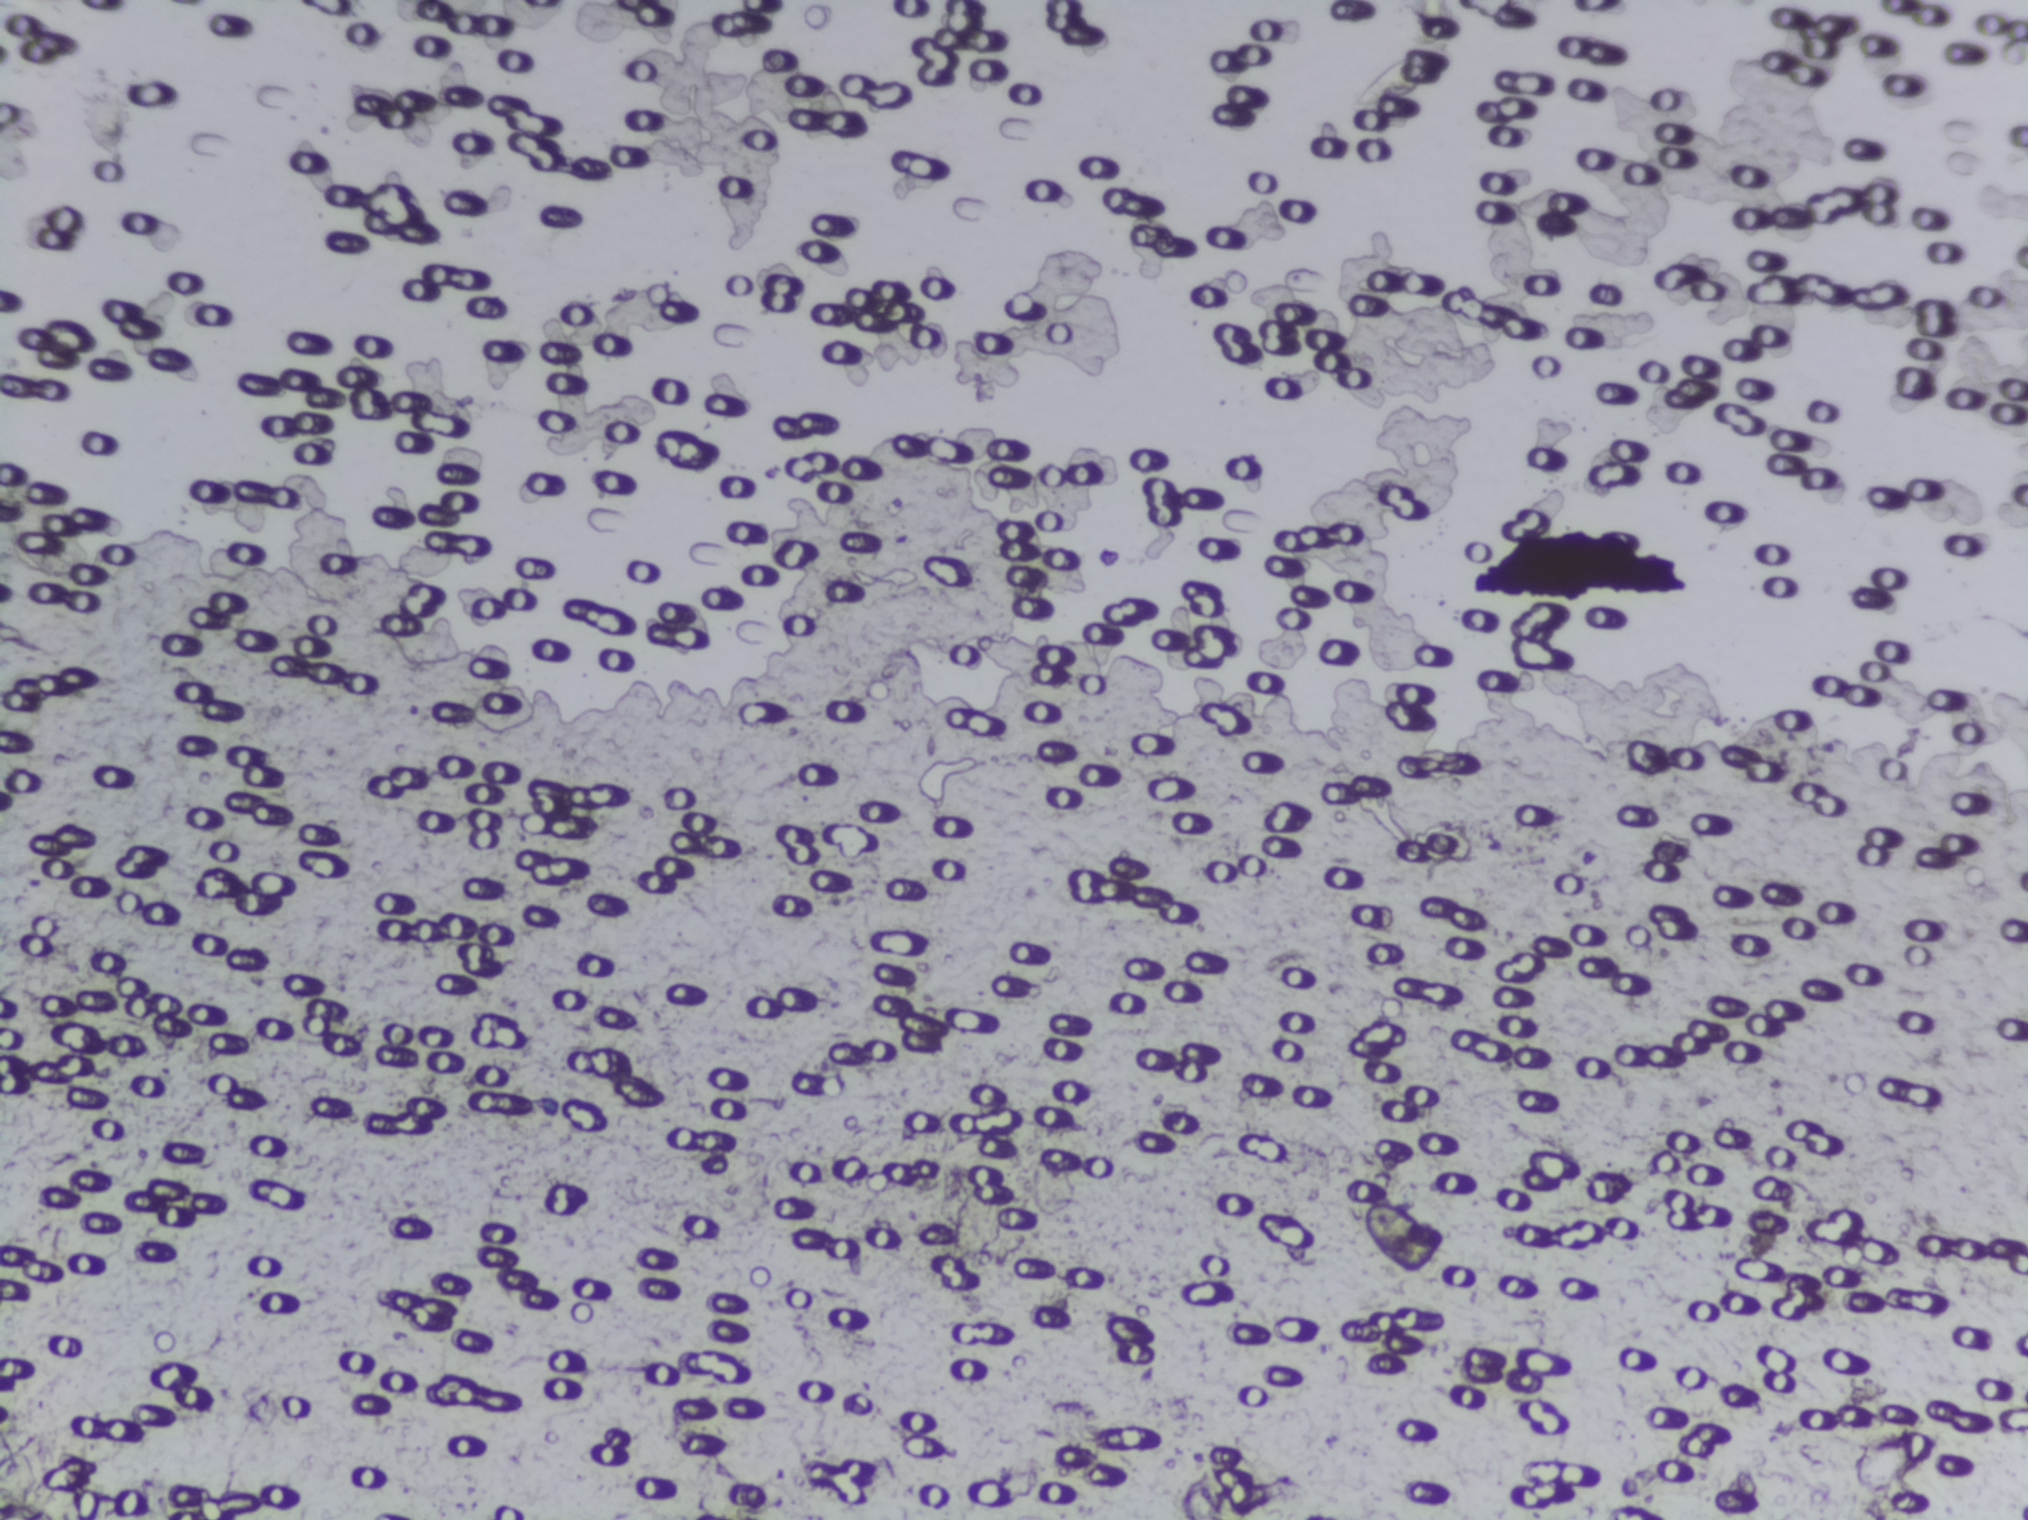
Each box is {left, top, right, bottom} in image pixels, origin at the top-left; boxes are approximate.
No area of this image was outlined as a Schistosoma egg.
Urine filter membrane photographed through a 4× microscope objective.